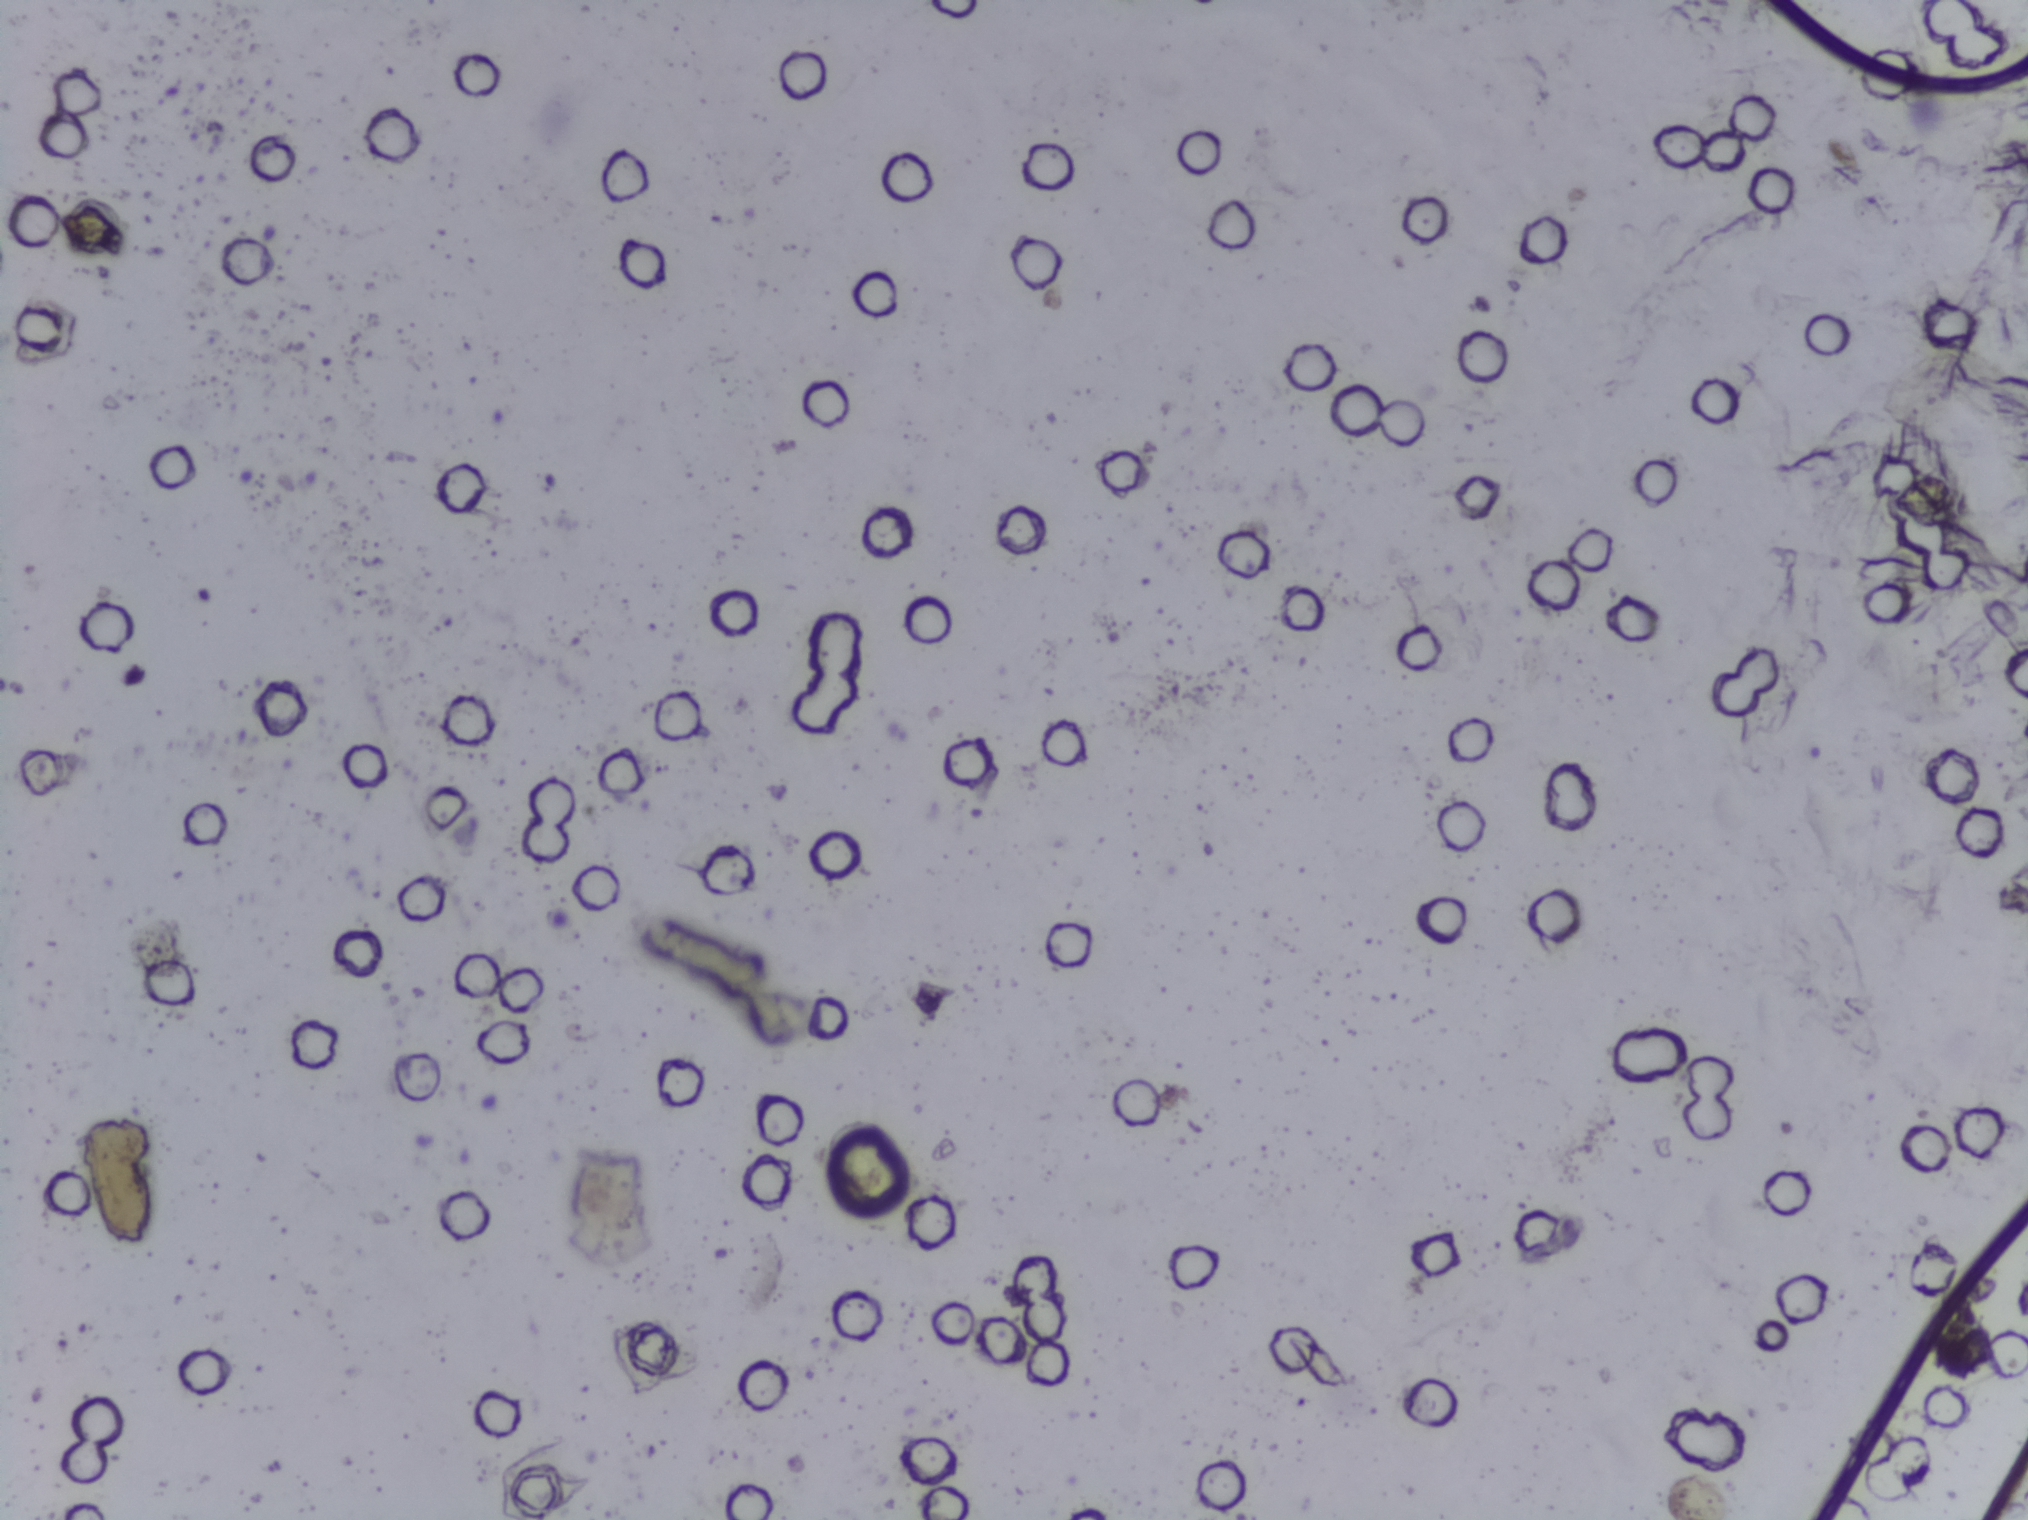
One field of view of a urine filter membrane, 4× objective, 2028 × 1520 pixels.
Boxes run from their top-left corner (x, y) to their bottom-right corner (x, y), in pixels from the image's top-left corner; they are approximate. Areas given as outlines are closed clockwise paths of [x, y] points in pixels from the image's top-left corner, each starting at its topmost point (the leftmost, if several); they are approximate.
No area of this image was outlined as a Schistosoma egg.